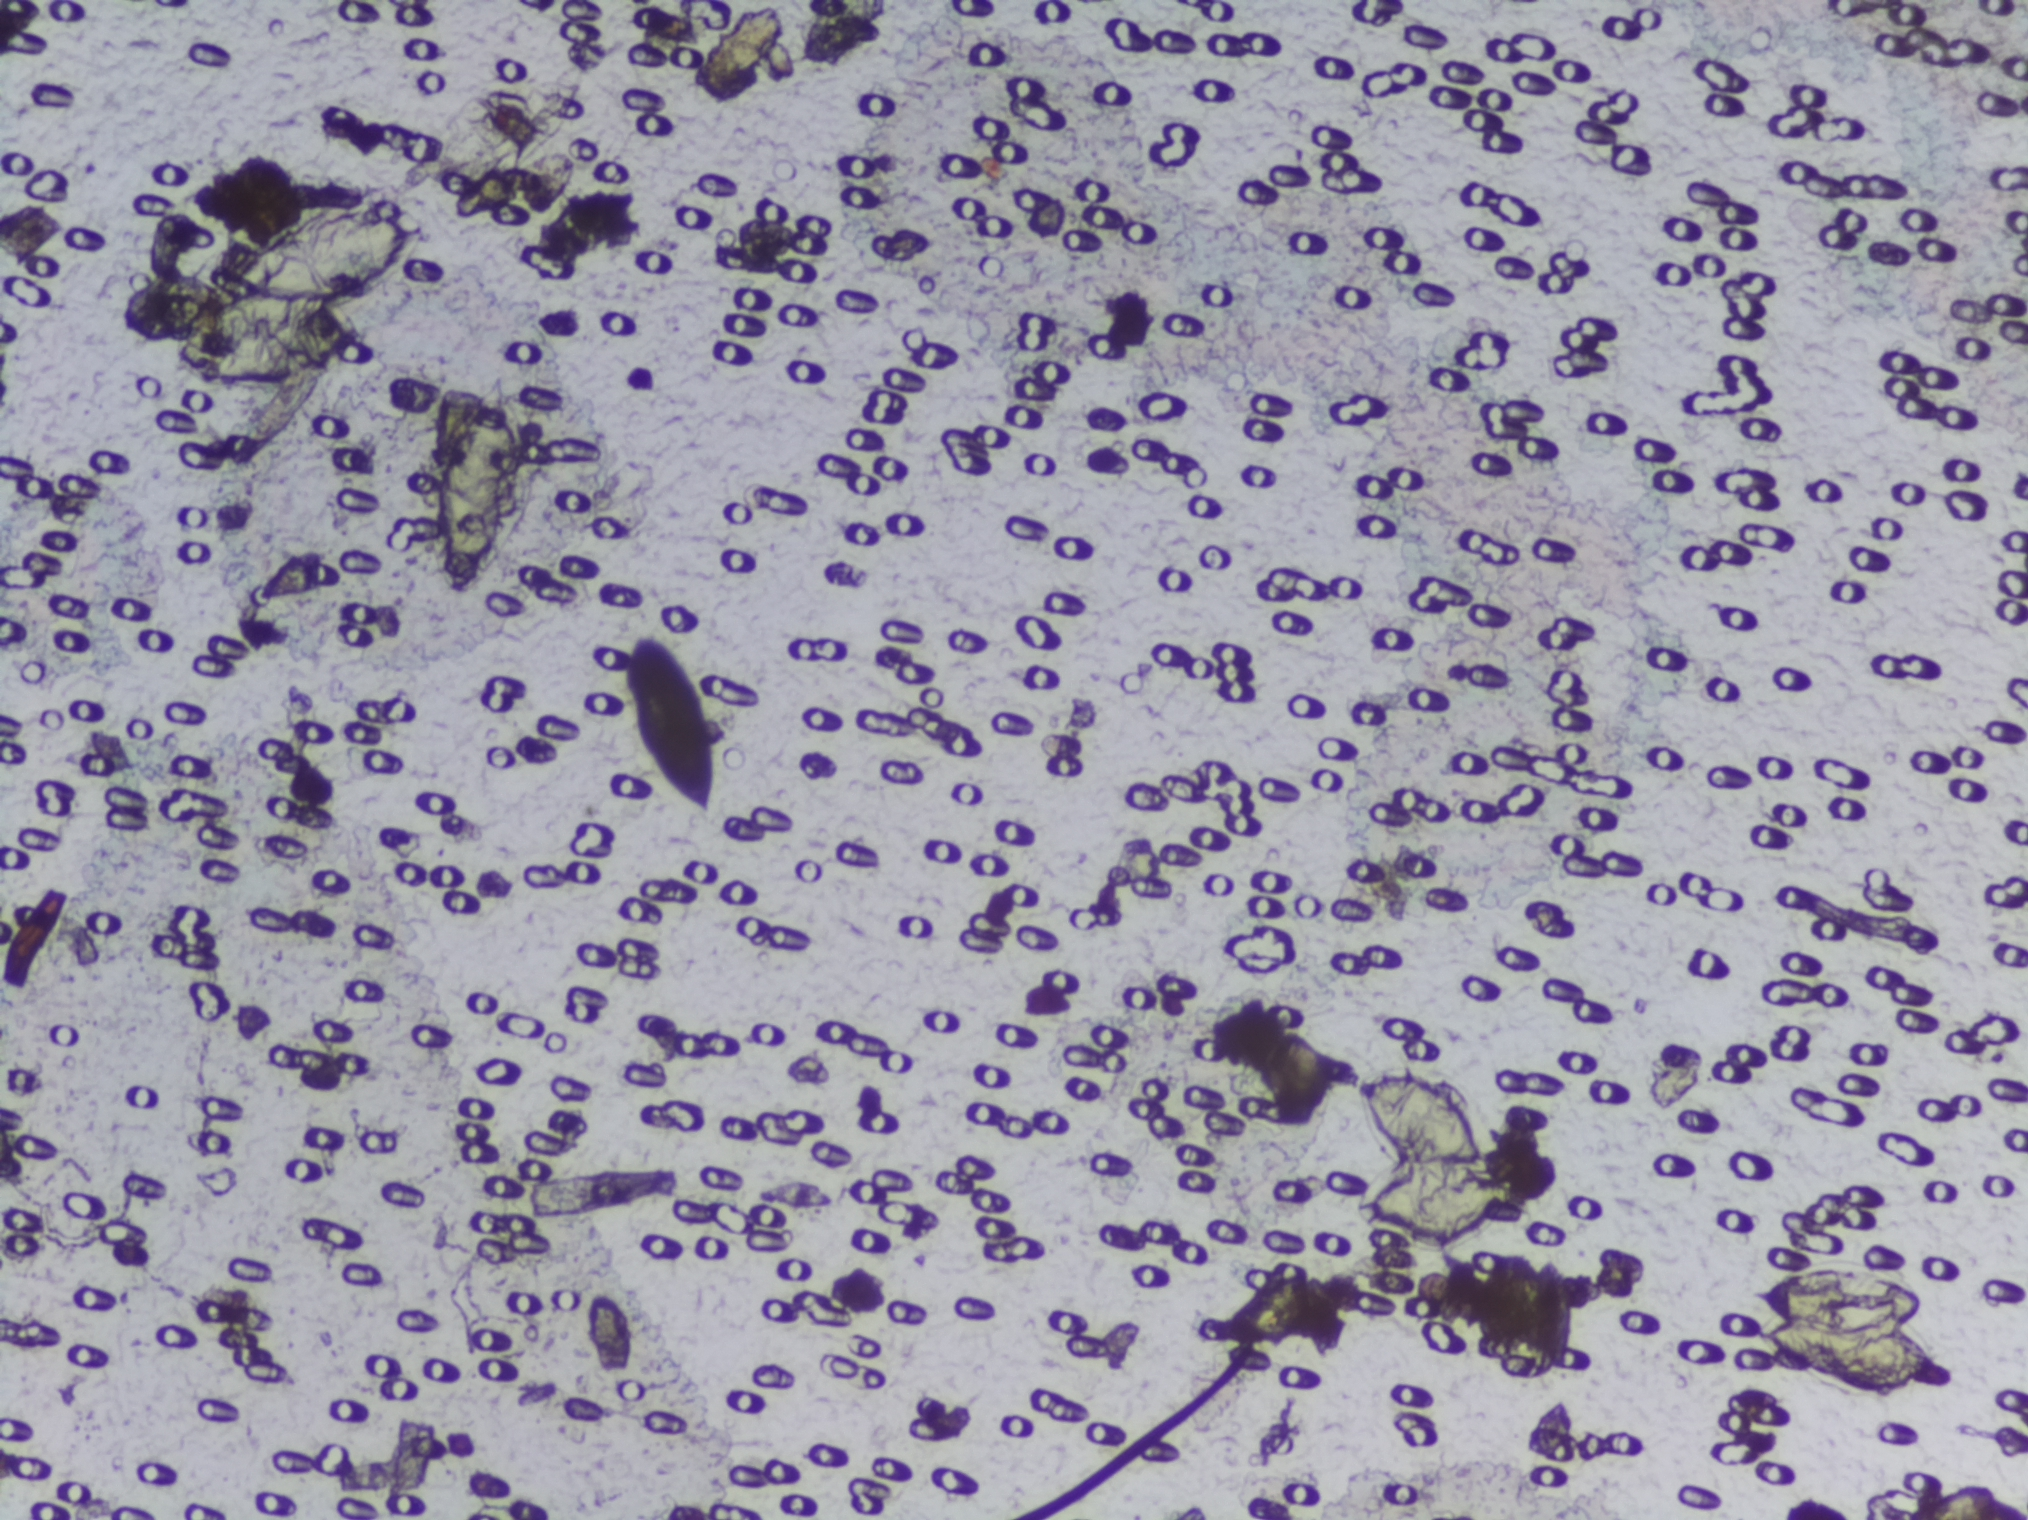
Microscope photograph (4× objective) of a membrane that a urine sample was filtered through.
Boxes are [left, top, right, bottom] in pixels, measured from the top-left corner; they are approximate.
Areas outlined as Schistosoma eggs, left to right:
1. [114, 194, 433, 389]
2. [415, 375, 524, 614]
3. [608, 621, 727, 816]
4. [1332, 1036, 1537, 1247]
5. [1721, 1260, 1970, 1414]
A single outlined area may contain several eggs.